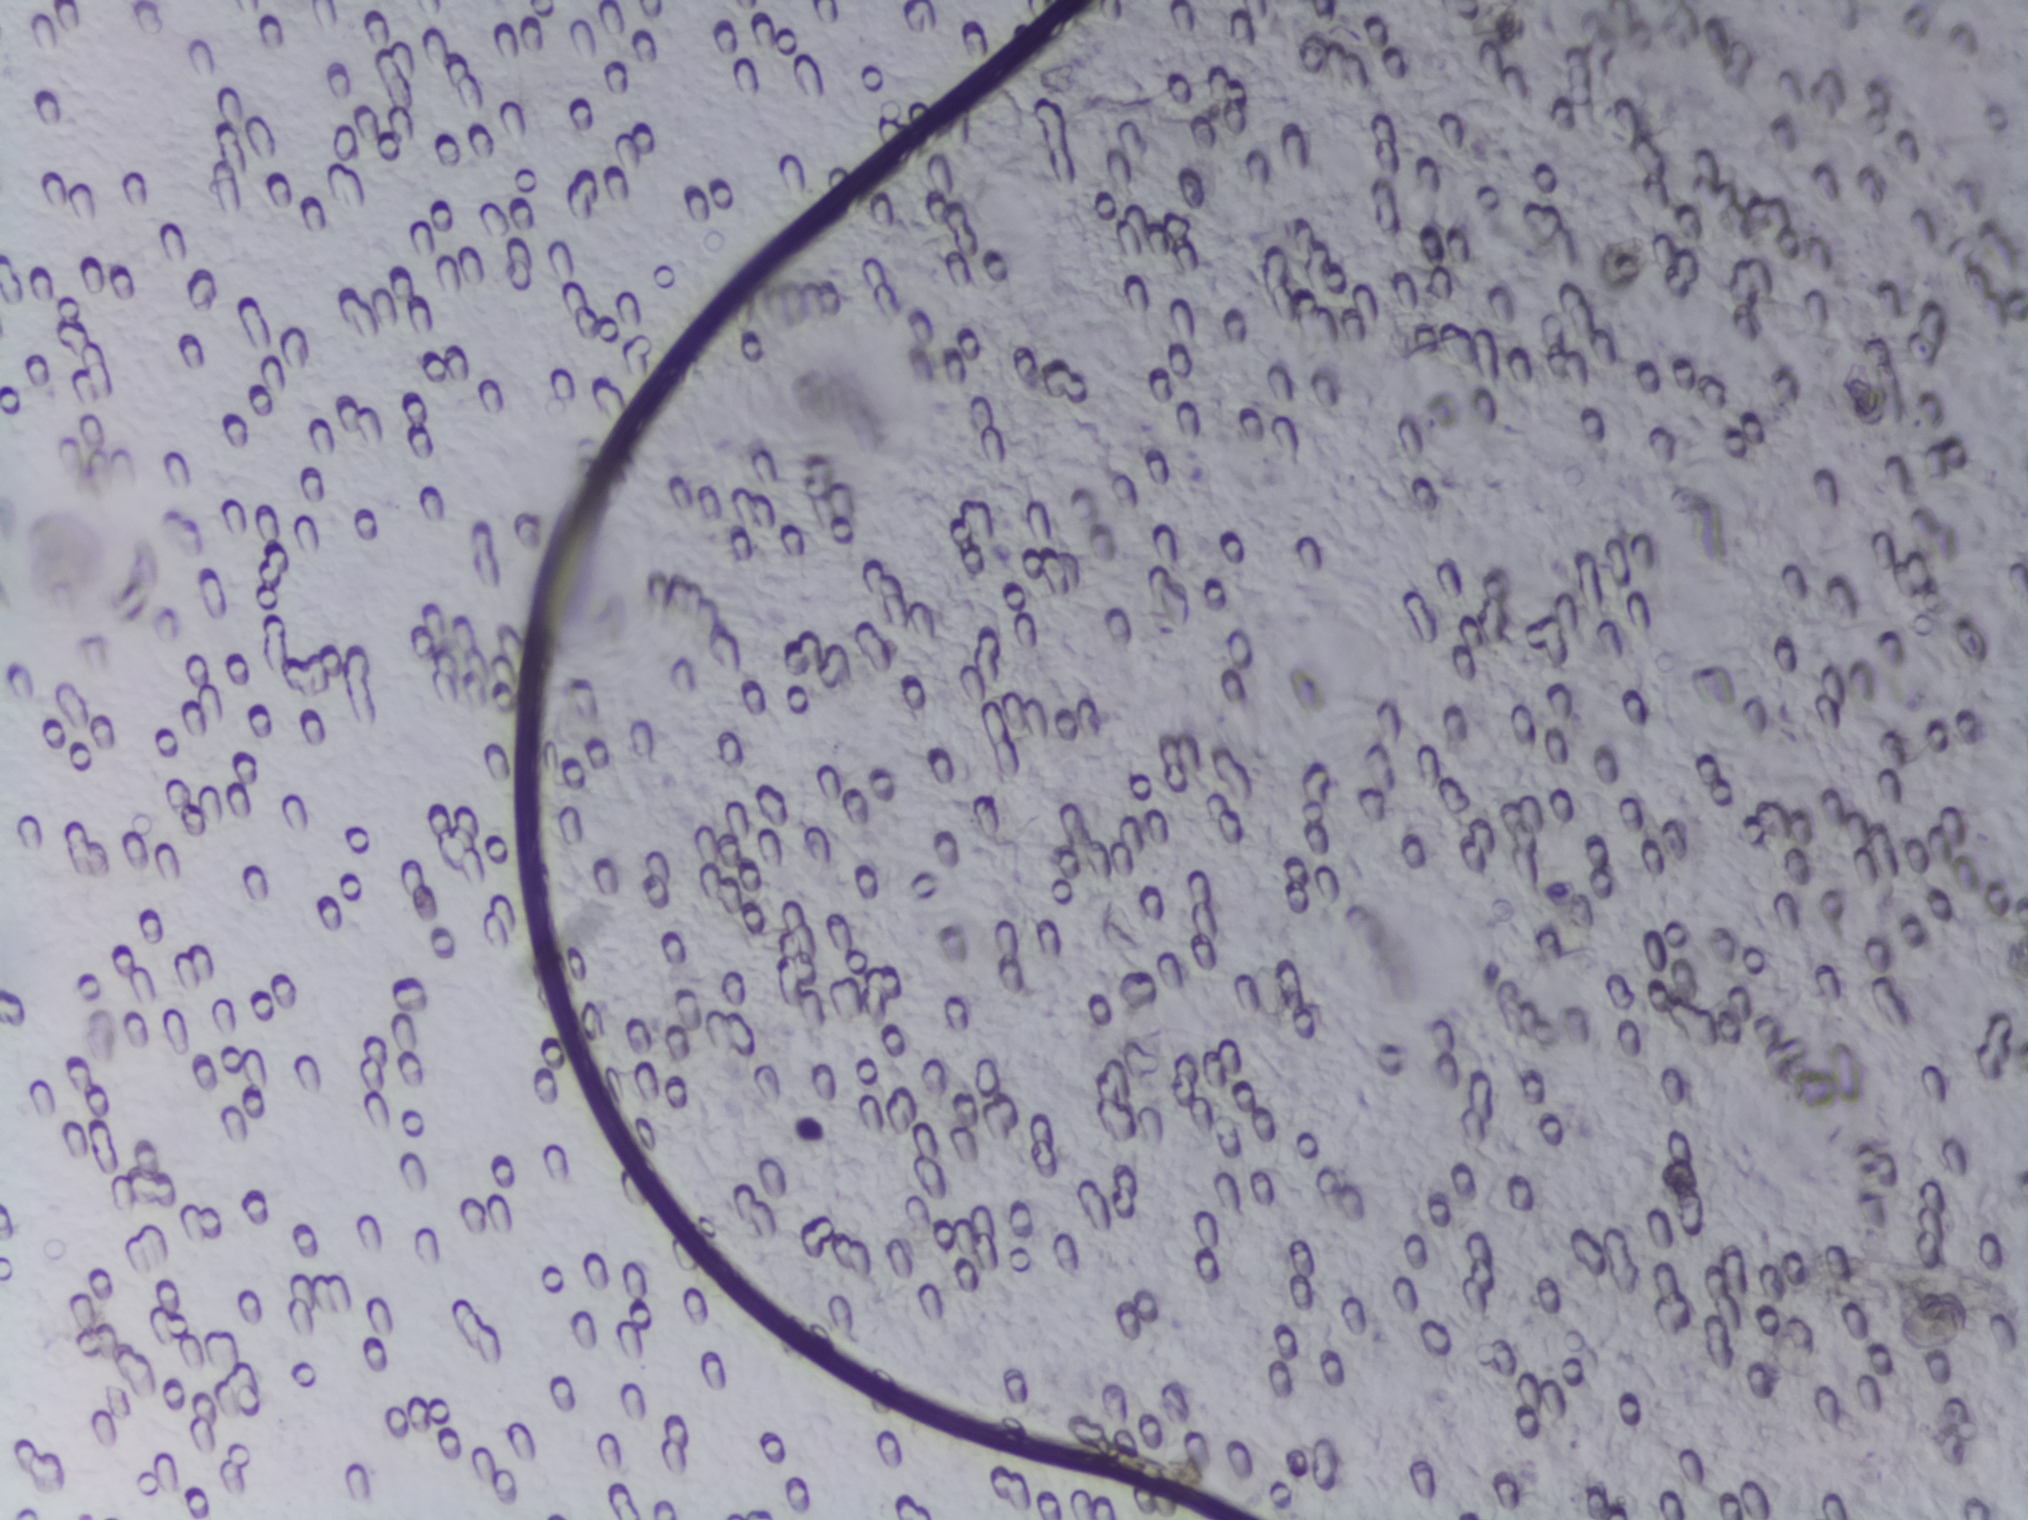
Photograph from an automated digital microscope: urine filter membrane, 4× objective.
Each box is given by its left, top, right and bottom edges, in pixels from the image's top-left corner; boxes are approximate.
The expert annotation marks no Schistosoma egg in this field of view.